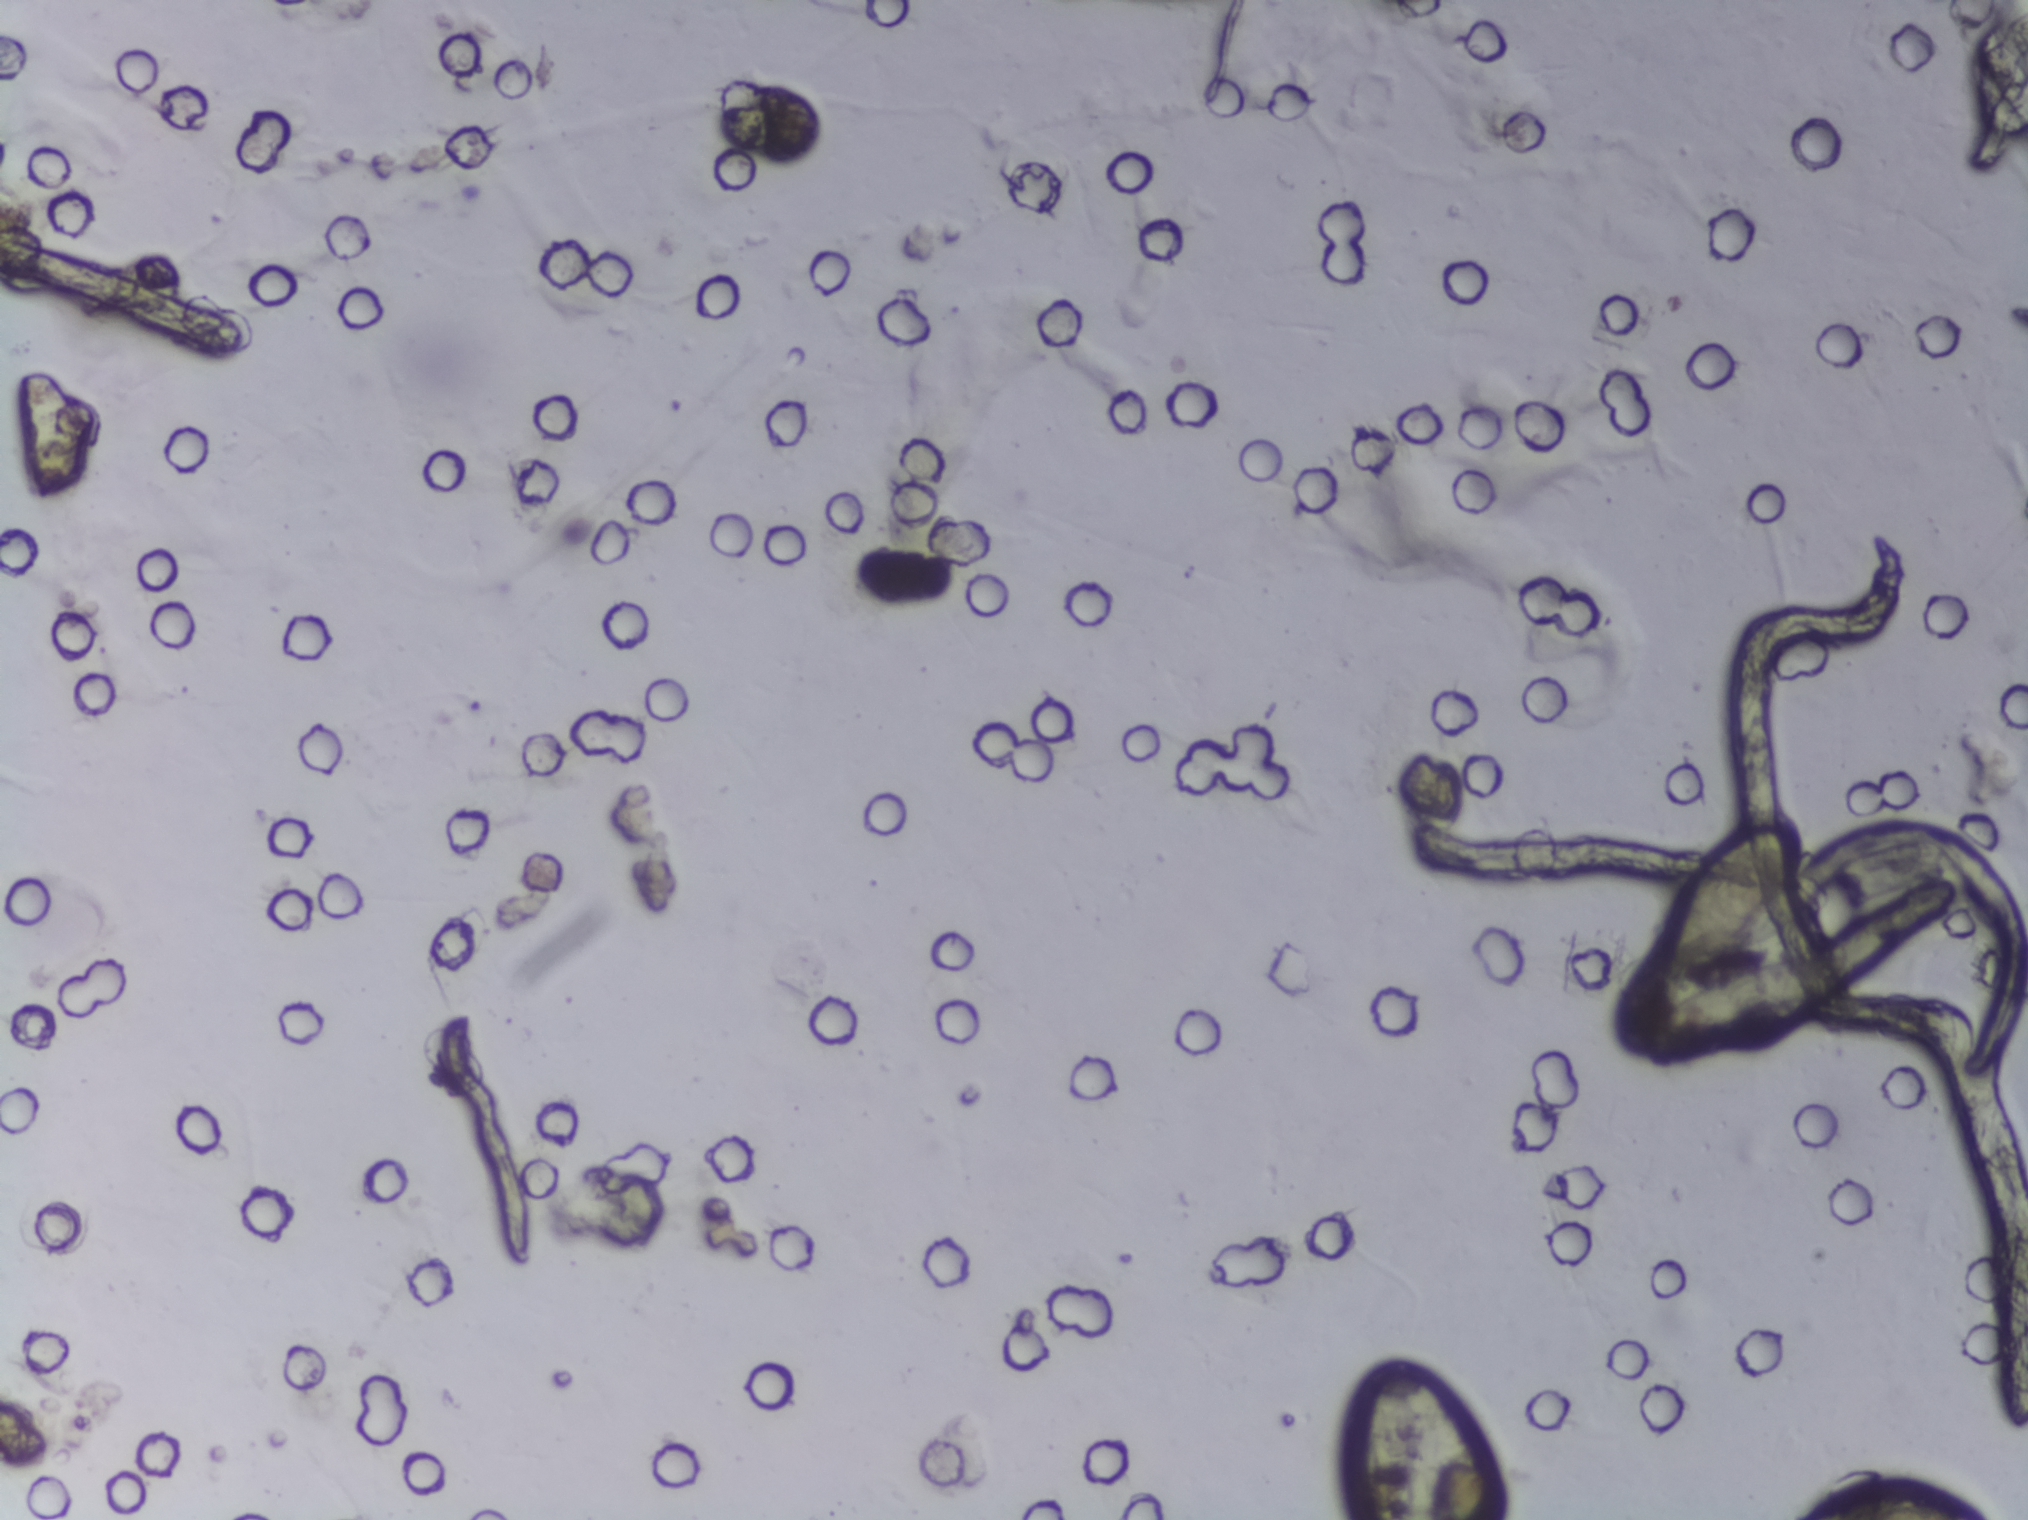
Photograph from an automated digital microscope: urine filter membrane, 4× objective. Field of view: about 1.5 mm wide and 1.1 mm high.
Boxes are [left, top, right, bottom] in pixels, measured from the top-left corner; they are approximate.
Schistosoma eggs are outlined in the expert annotation at [1654, 824, 1794, 982]. A single outlined area may contain several eggs.